Photomicrograph of a urine filtration membrane, 4× objective.
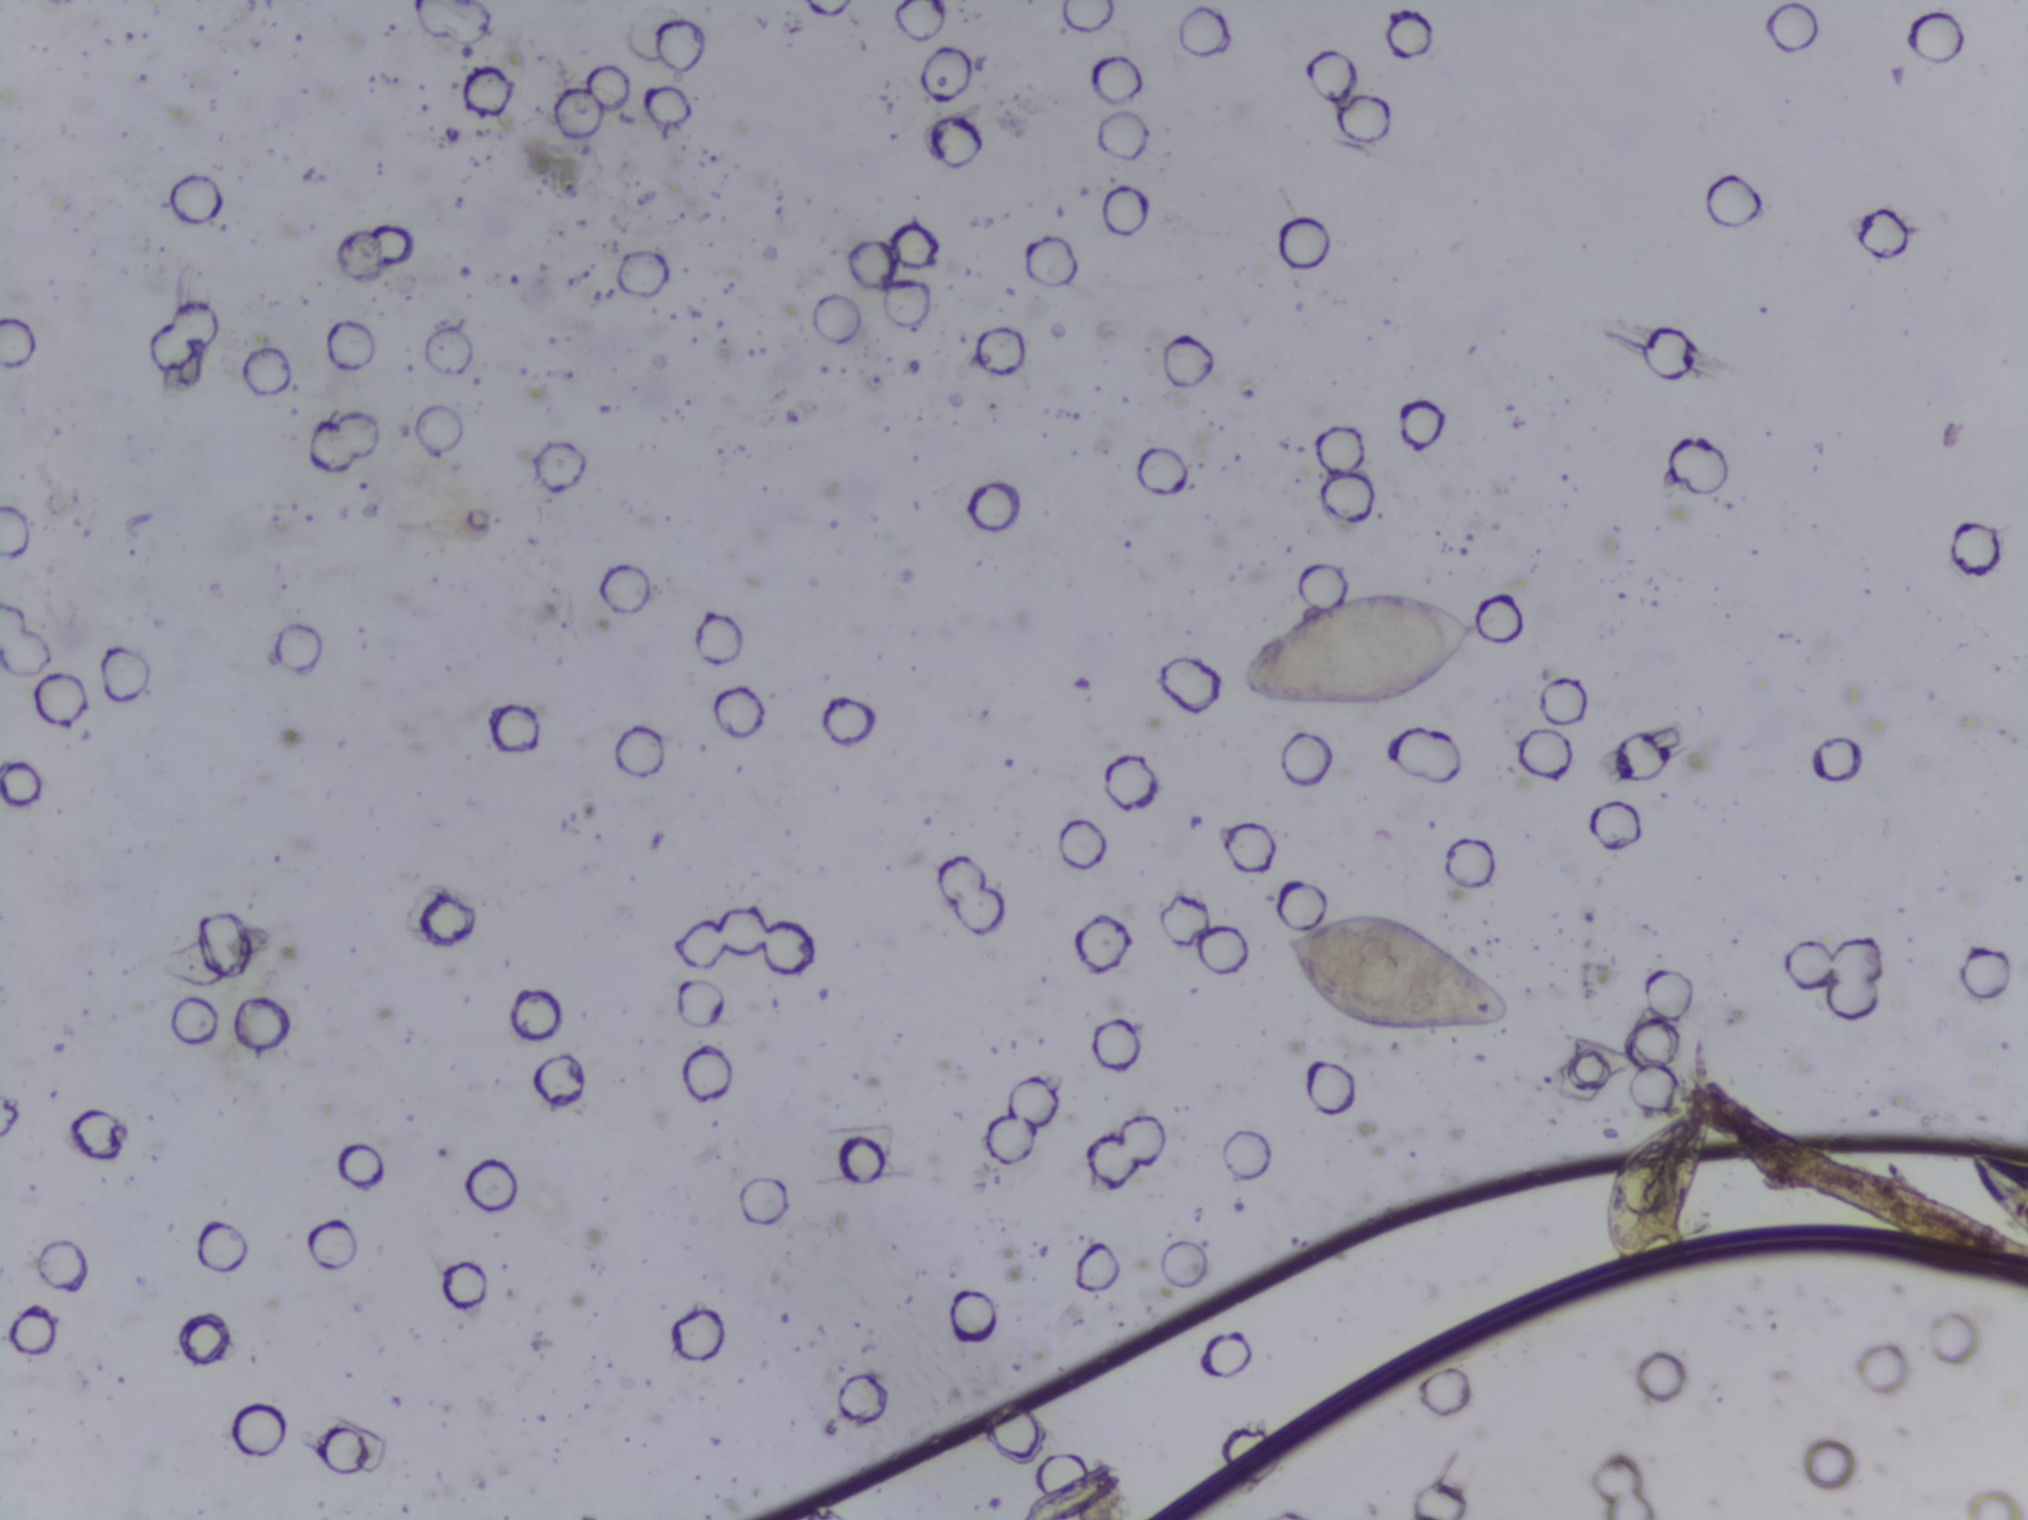
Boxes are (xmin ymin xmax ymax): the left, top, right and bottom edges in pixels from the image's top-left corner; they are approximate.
Three areas of this image are outlined as Schistosoma eggs, from left to right: (xmin=1232 ymin=589 xmax=1493 ymax=710); (xmin=1274 ymin=907 xmax=1519 ymax=1040); (xmin=1597 ymin=1093 xmax=1716 ymax=1274). Eggs that touch can end up inside the same outlined area.